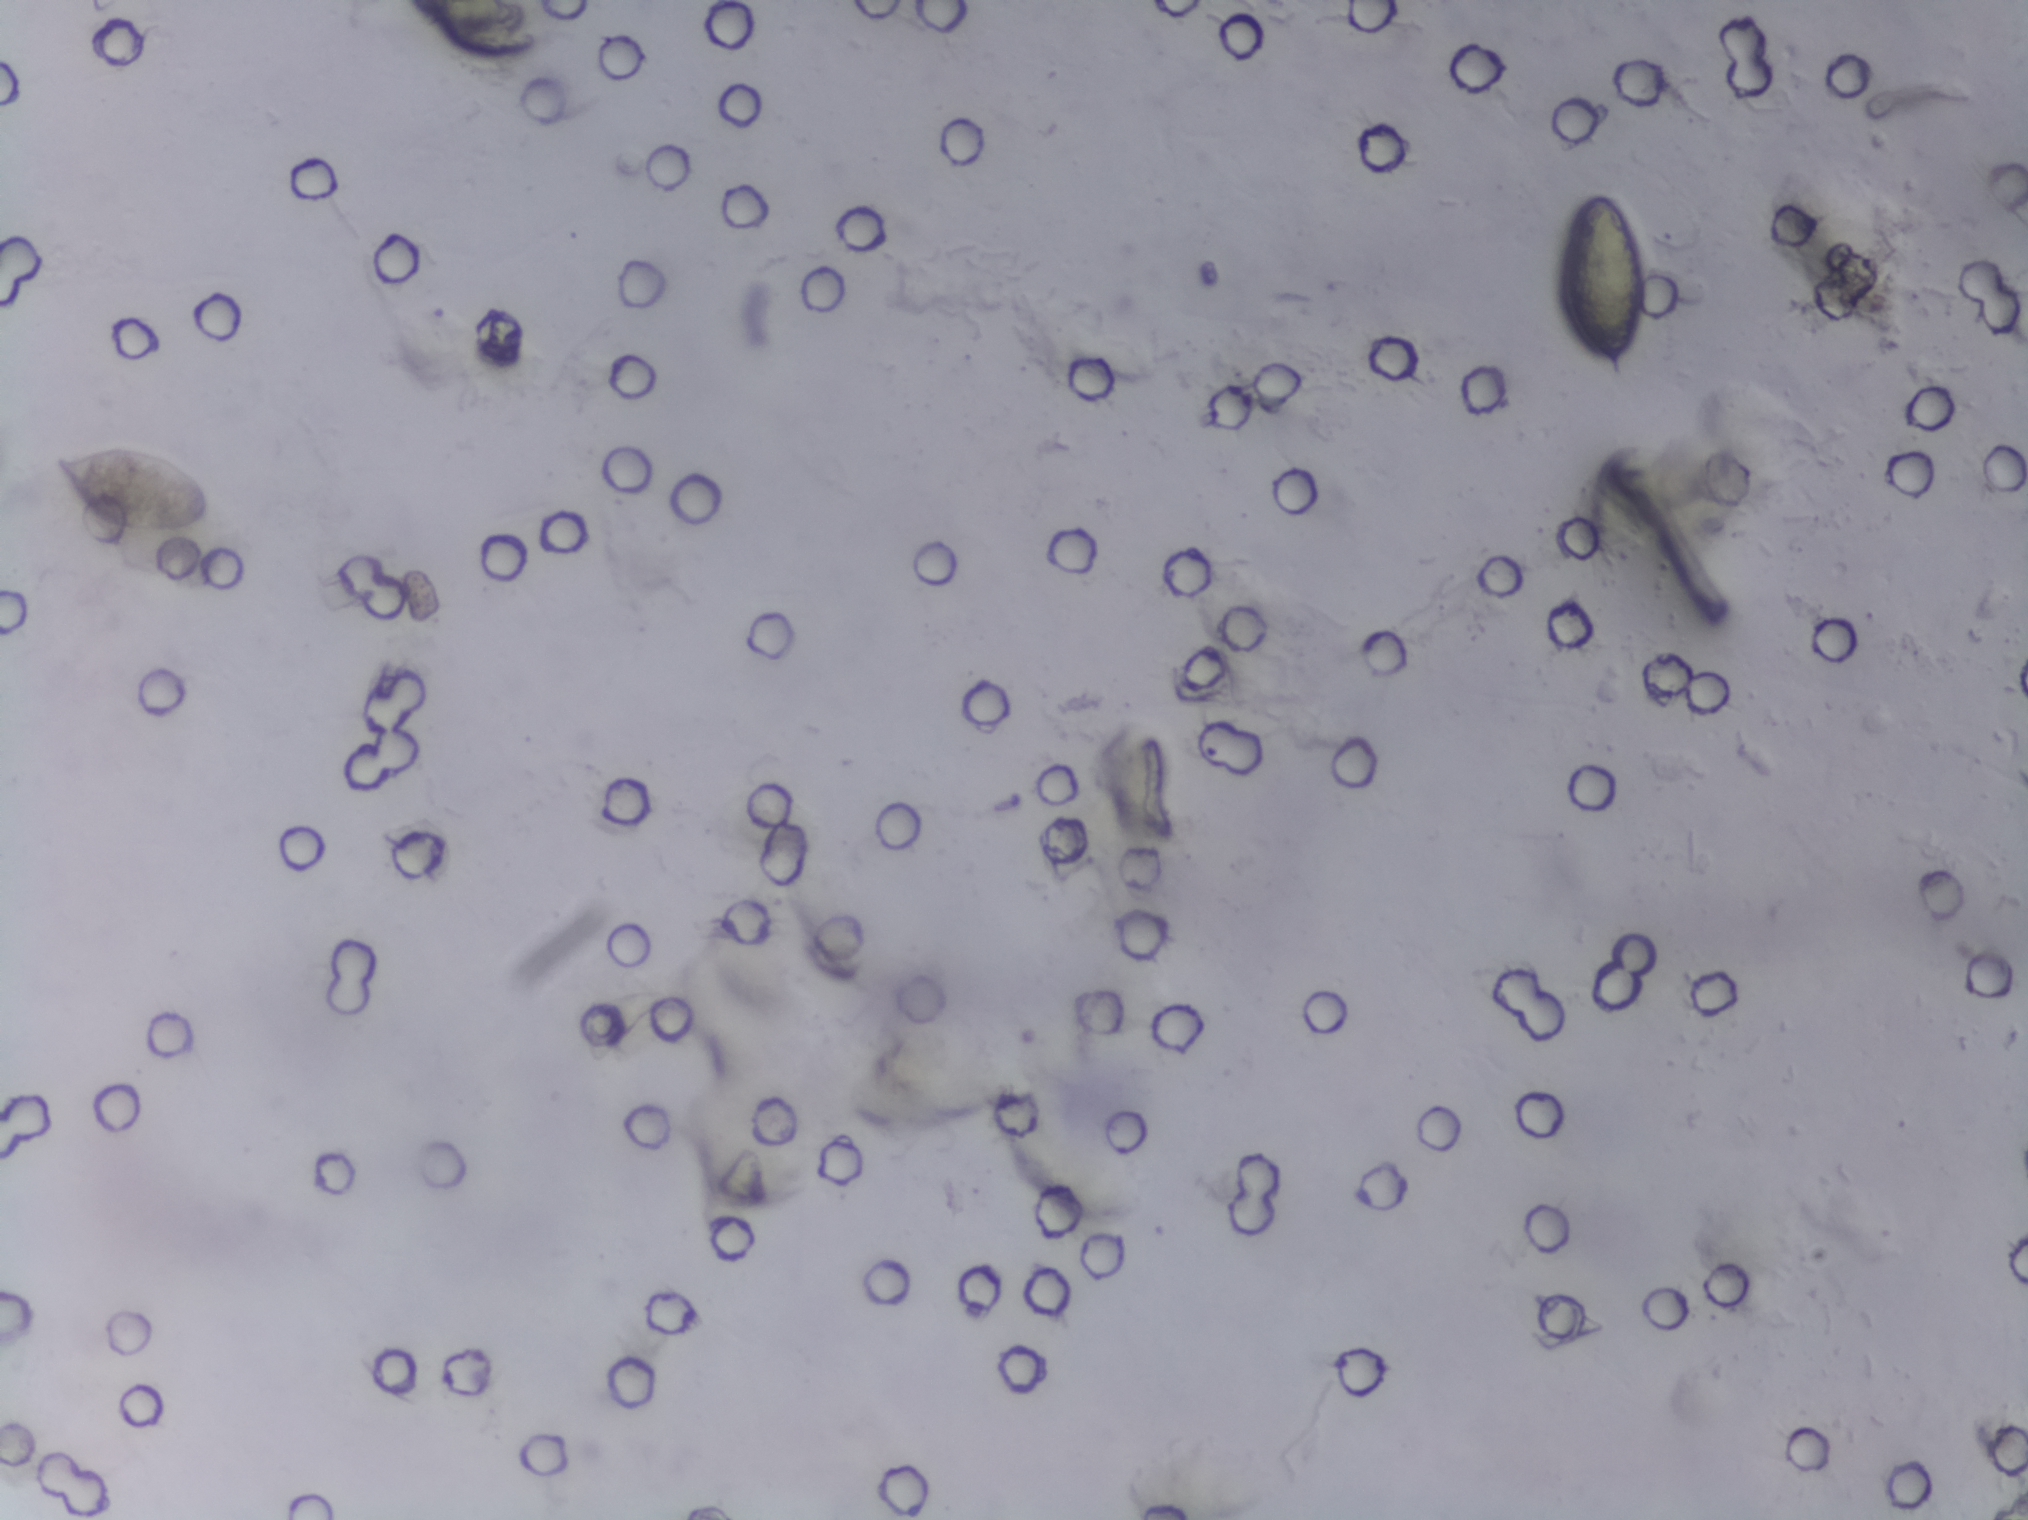
Microscope photograph (4× objective) of a membrane that a urine sample was filtered through.
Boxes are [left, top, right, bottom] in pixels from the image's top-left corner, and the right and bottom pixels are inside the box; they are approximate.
{"schistosoma_egg_areas_xyxy_px": [[42, 445, 216, 533], [1548, 188, 1648, 378]]}
A single outlined area may contain several eggs.